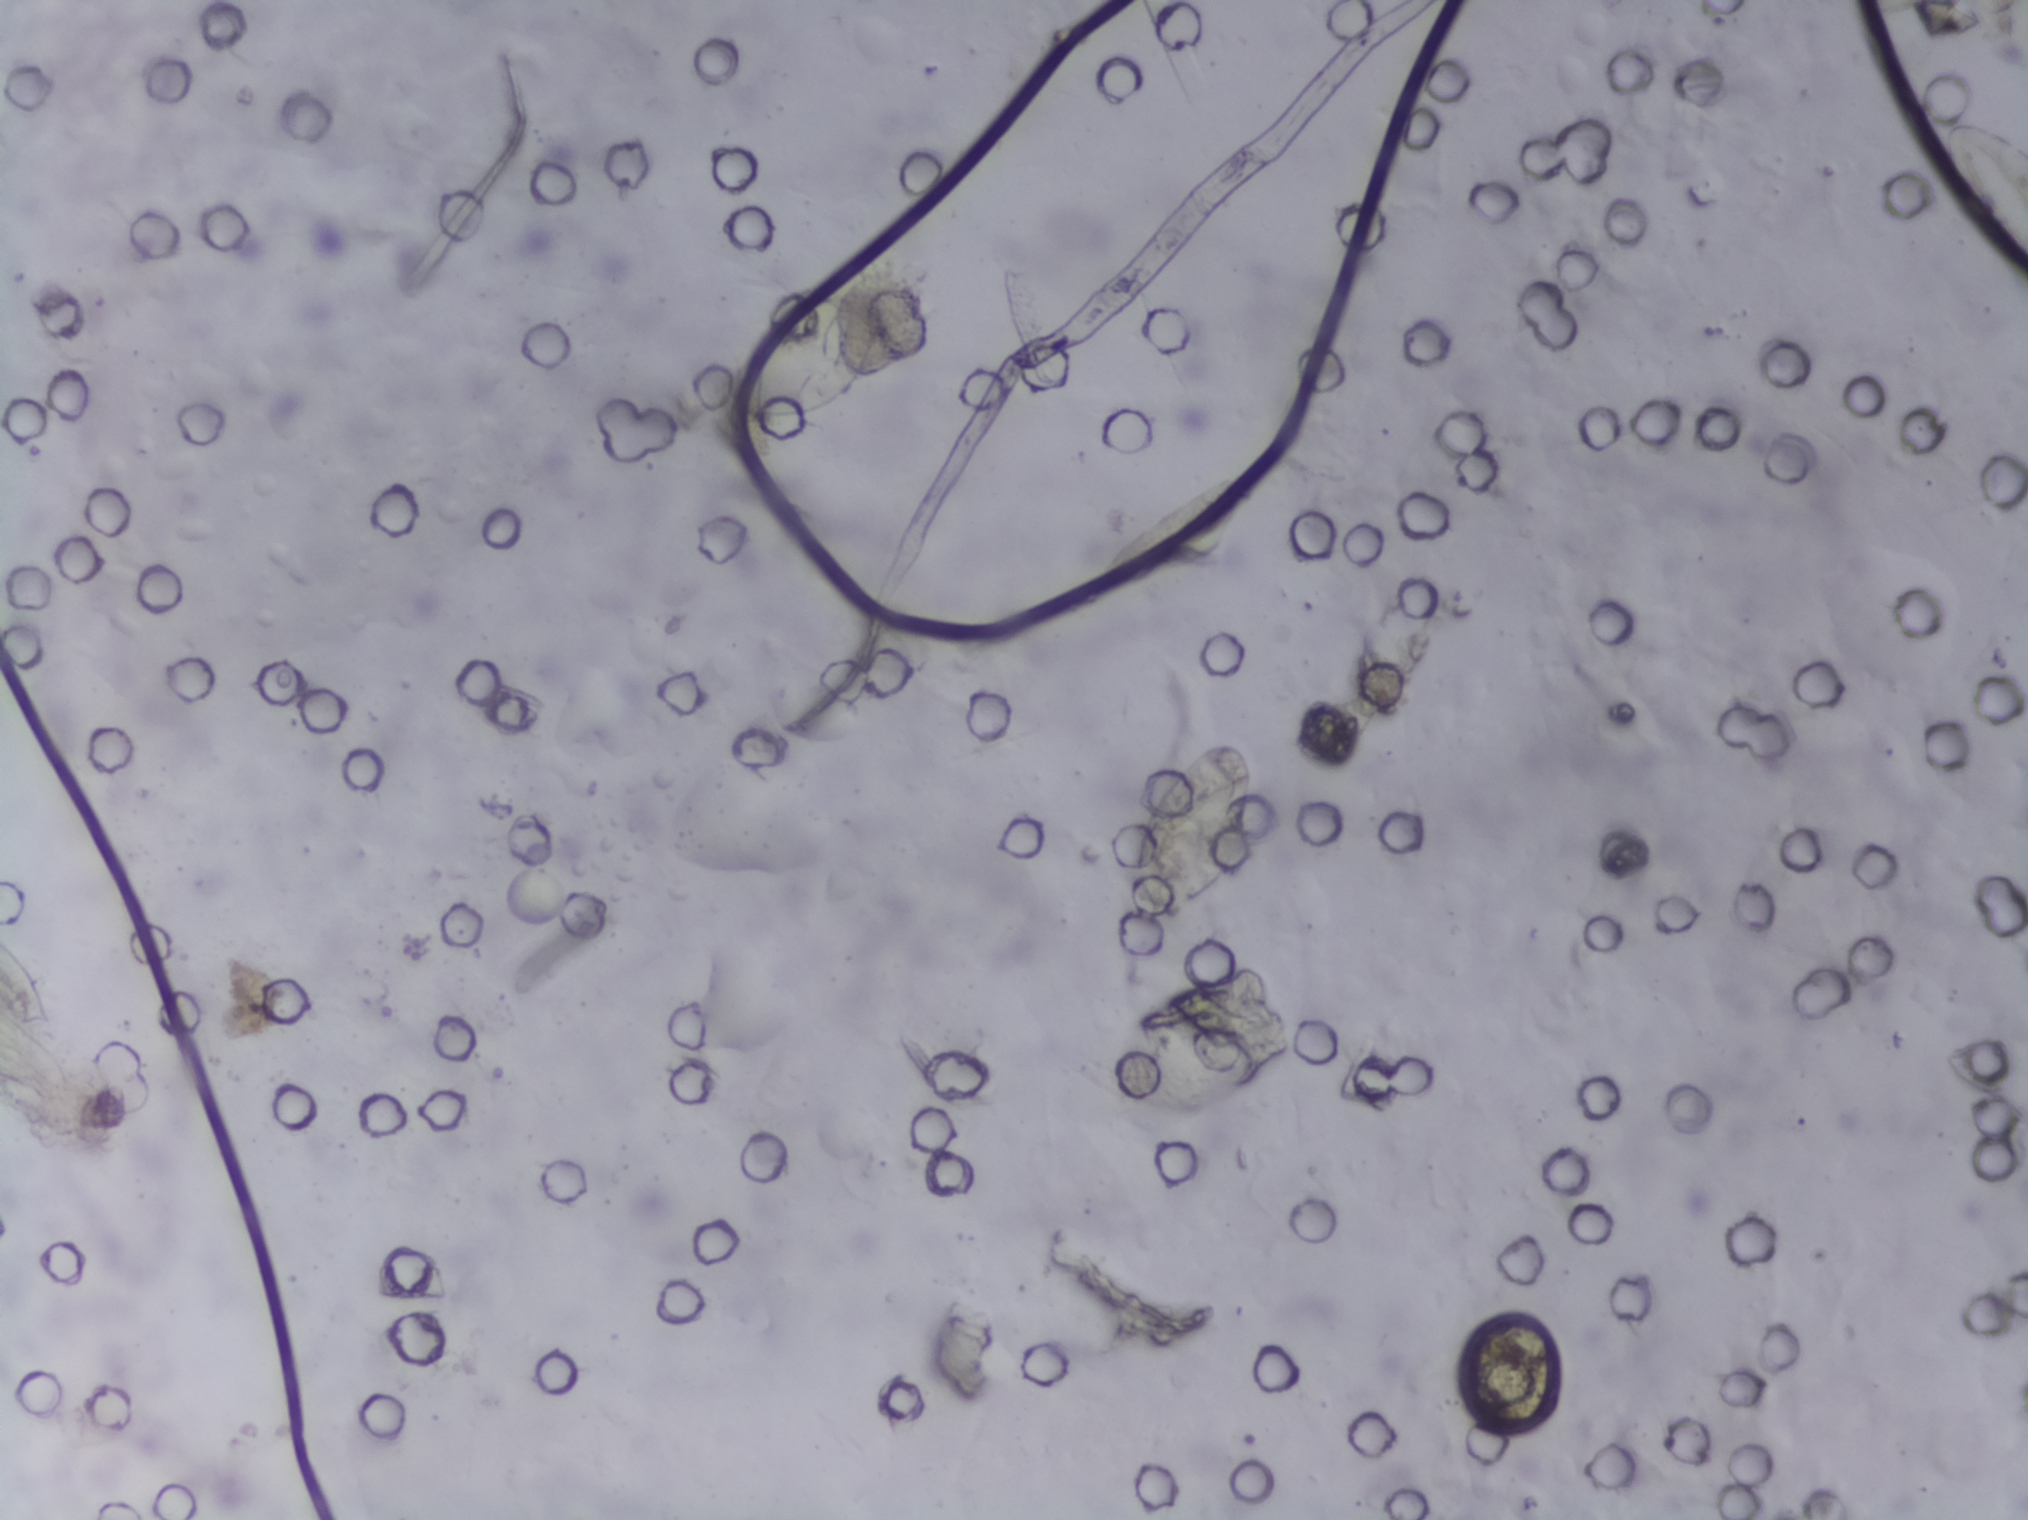
Urine filter membrane photographed through a 4× microscope objective.
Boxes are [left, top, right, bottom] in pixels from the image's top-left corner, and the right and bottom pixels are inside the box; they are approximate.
{"schistosoma_egg_areas_xyxy_px": [[0, 932, 54, 1030], [741, 253, 894, 420], [1132, 741, 1257, 924]]} Area 1 reaches the left edge of the frame.
An outlined area can hold more than one egg.